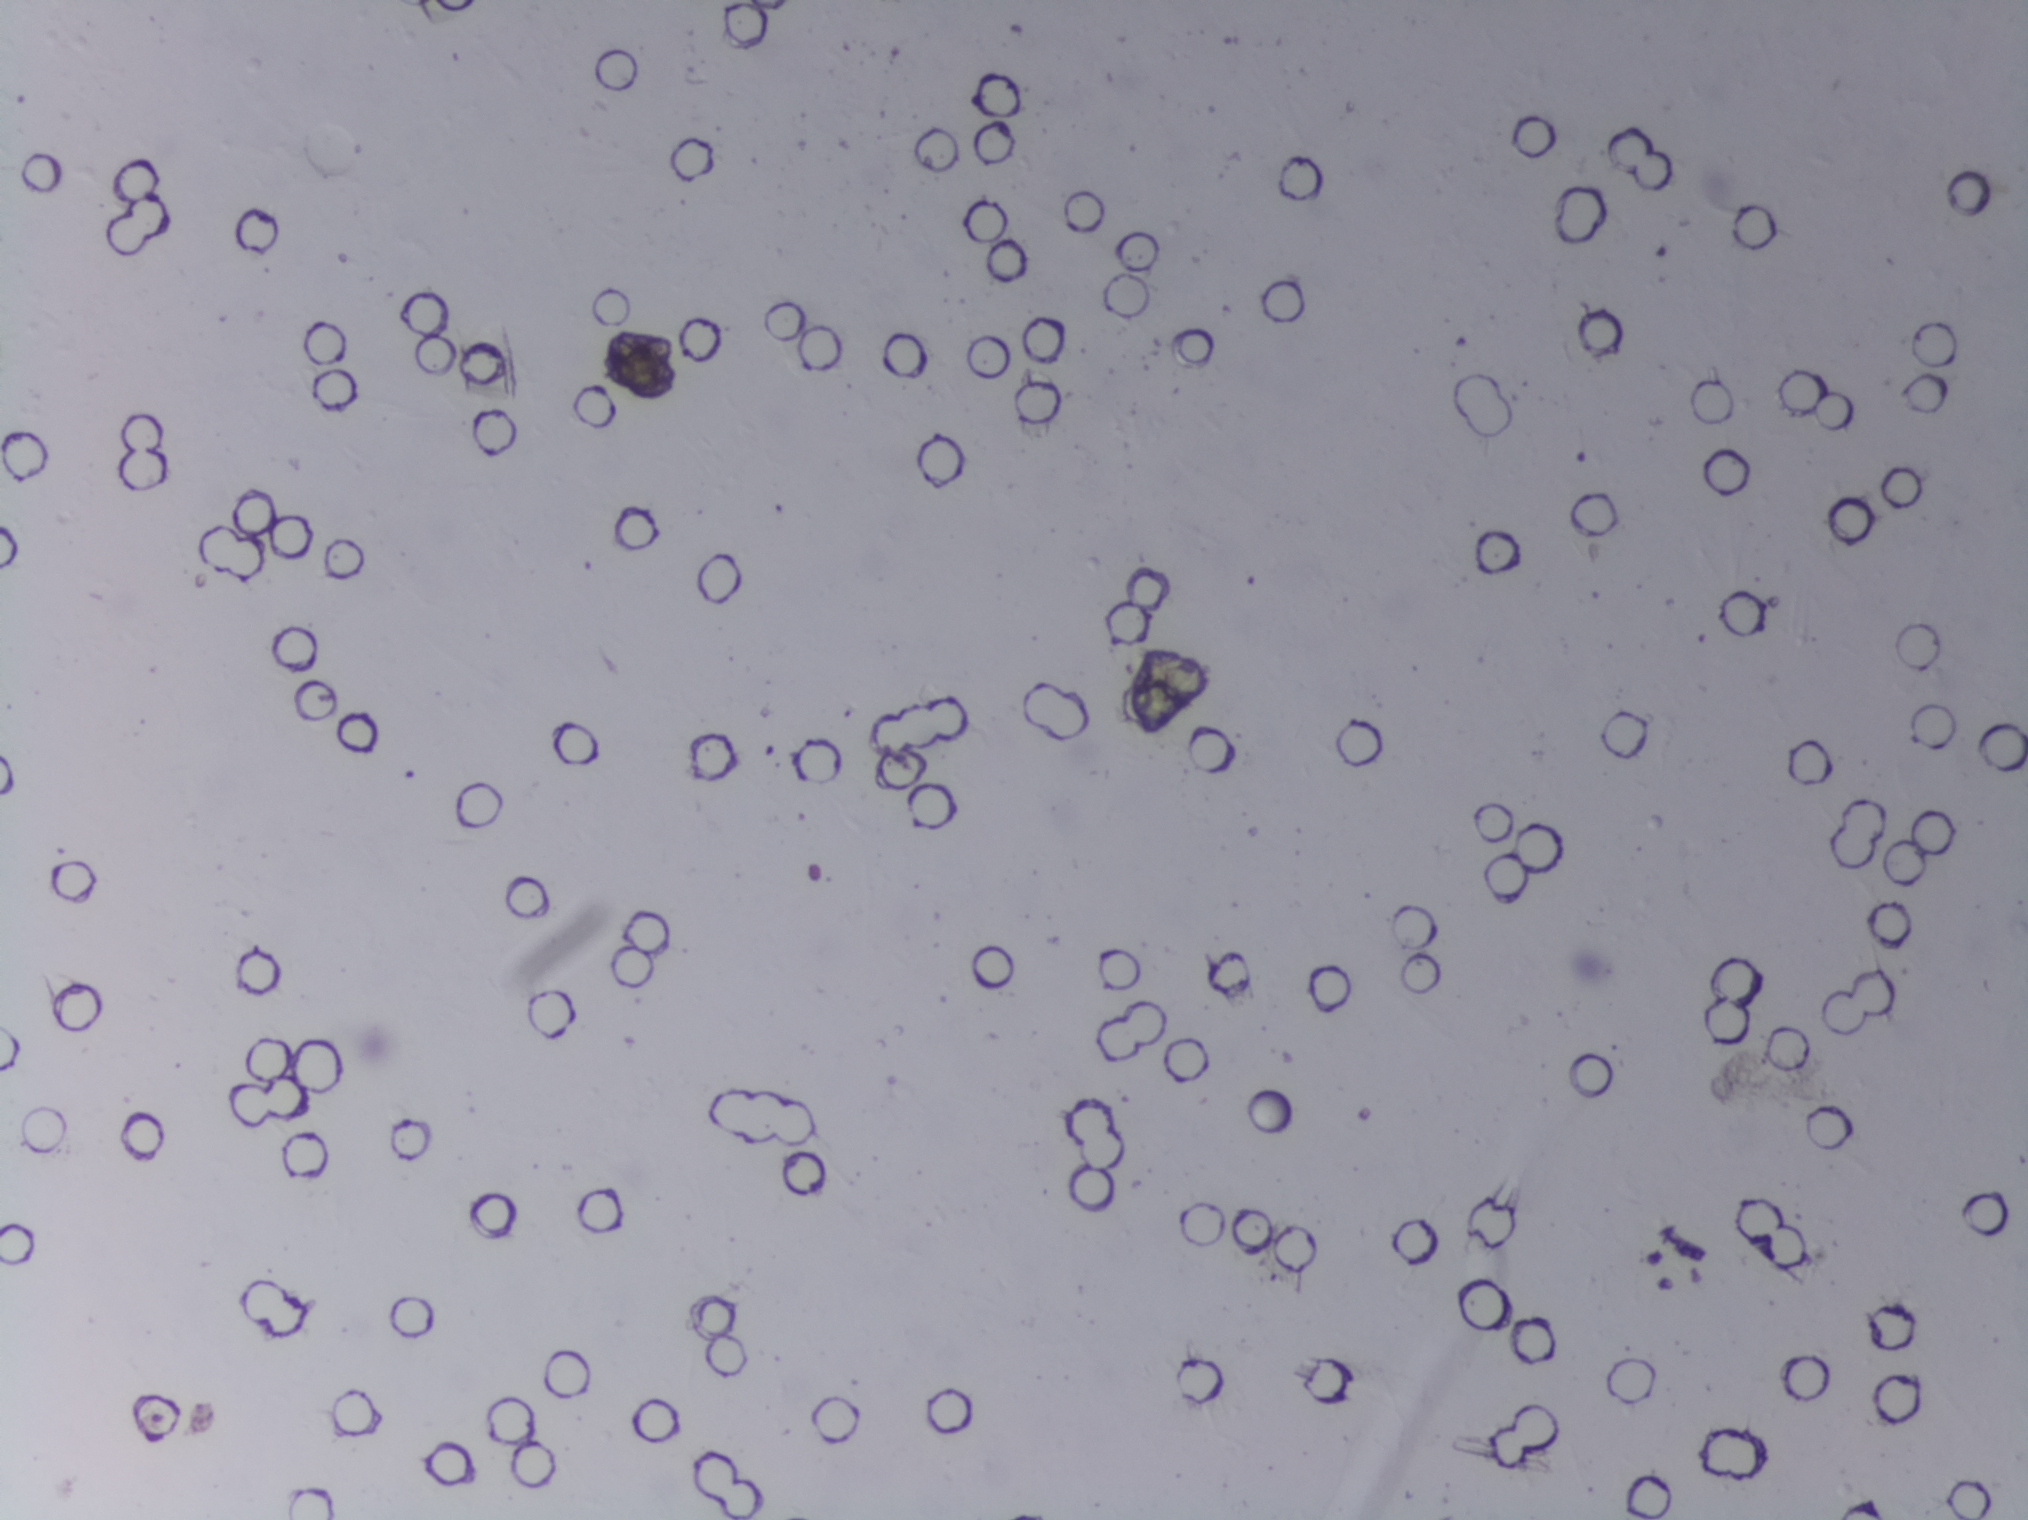
One field of view of a urine filter membrane, 4× objective, 2028 × 1520 pixels. Field of view: about 1.5 mm wide and 1.1 mm high.
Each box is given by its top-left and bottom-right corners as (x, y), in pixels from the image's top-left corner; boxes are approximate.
Schistosoma eggs: none outlined.